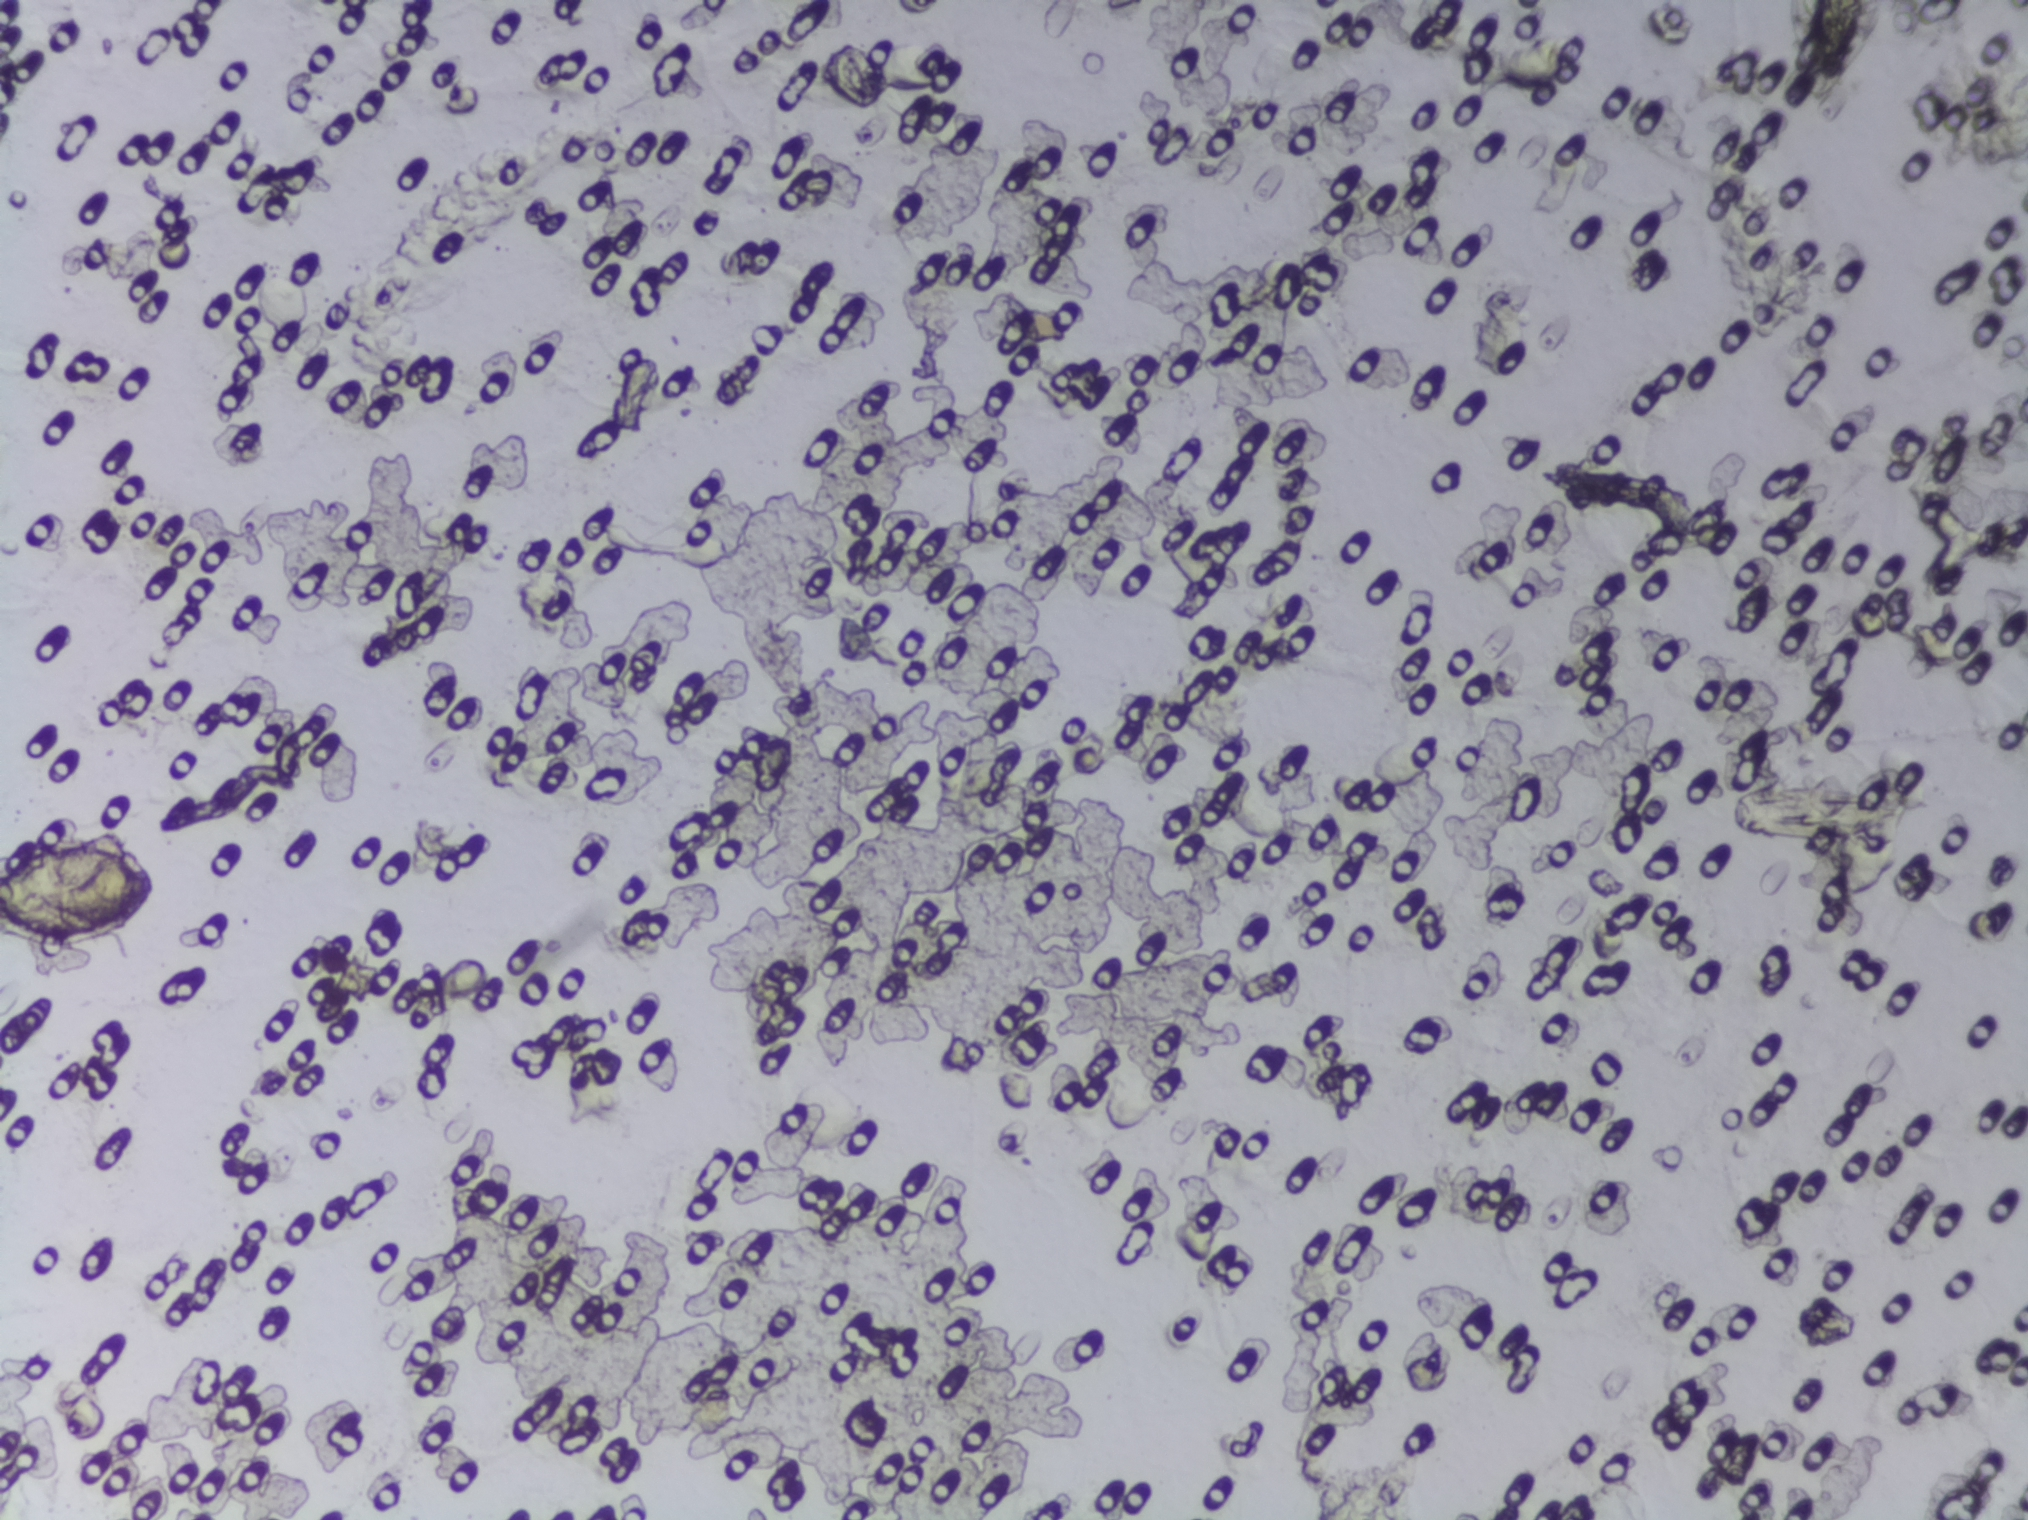
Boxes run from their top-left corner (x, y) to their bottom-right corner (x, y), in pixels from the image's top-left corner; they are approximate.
Areas outlined as Schistosoma eggs:
1. (0, 835) to (163, 949) (reaching the left edge of the frame)
A single outlined area may contain several eggs. Any one outlined egg may, rarely, be S. mansoni rather than S. haematobium.
Photomicrograph of a urine filtration membrane, 4× objective.